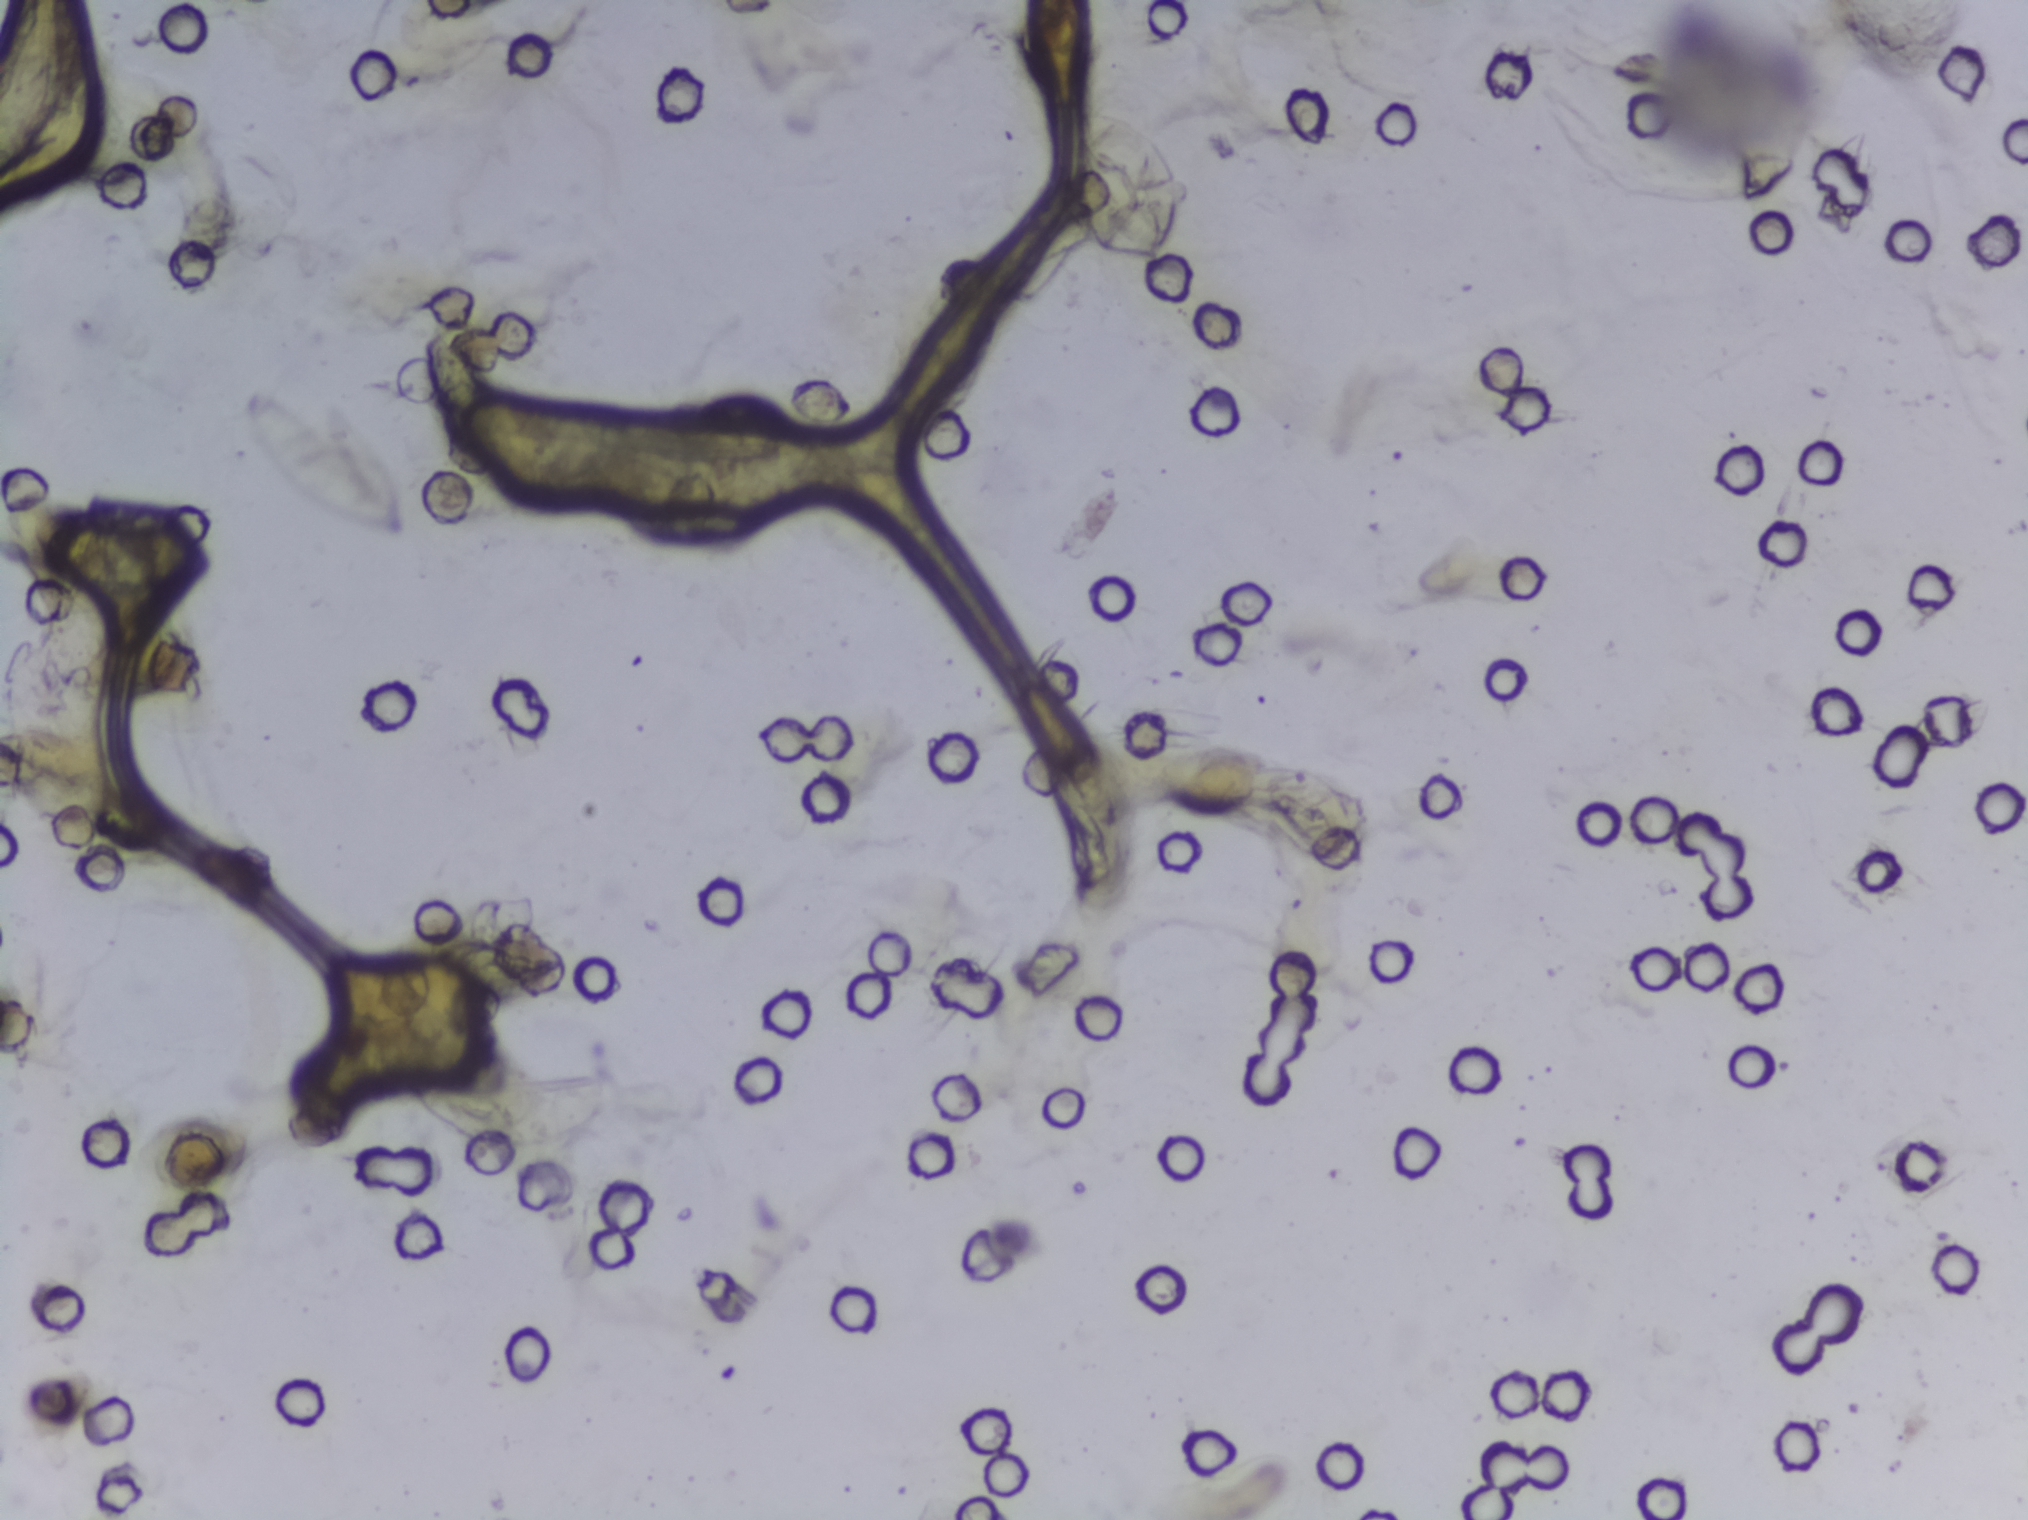
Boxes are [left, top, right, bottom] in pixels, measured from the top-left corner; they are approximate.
Five areas of this image are outlined as Schistosoma eggs, from left to right: [0, 0, 79, 183] (reaching the left and top edges of the frame); [242, 390, 409, 538]; [426, 333, 493, 464]; [1067, 101, 1181, 275]; [1264, 768, 1366, 868]. Eggs that touch can end up inside the same outlined area.
Urine filter membrane photographed through a 4× microscope objective.